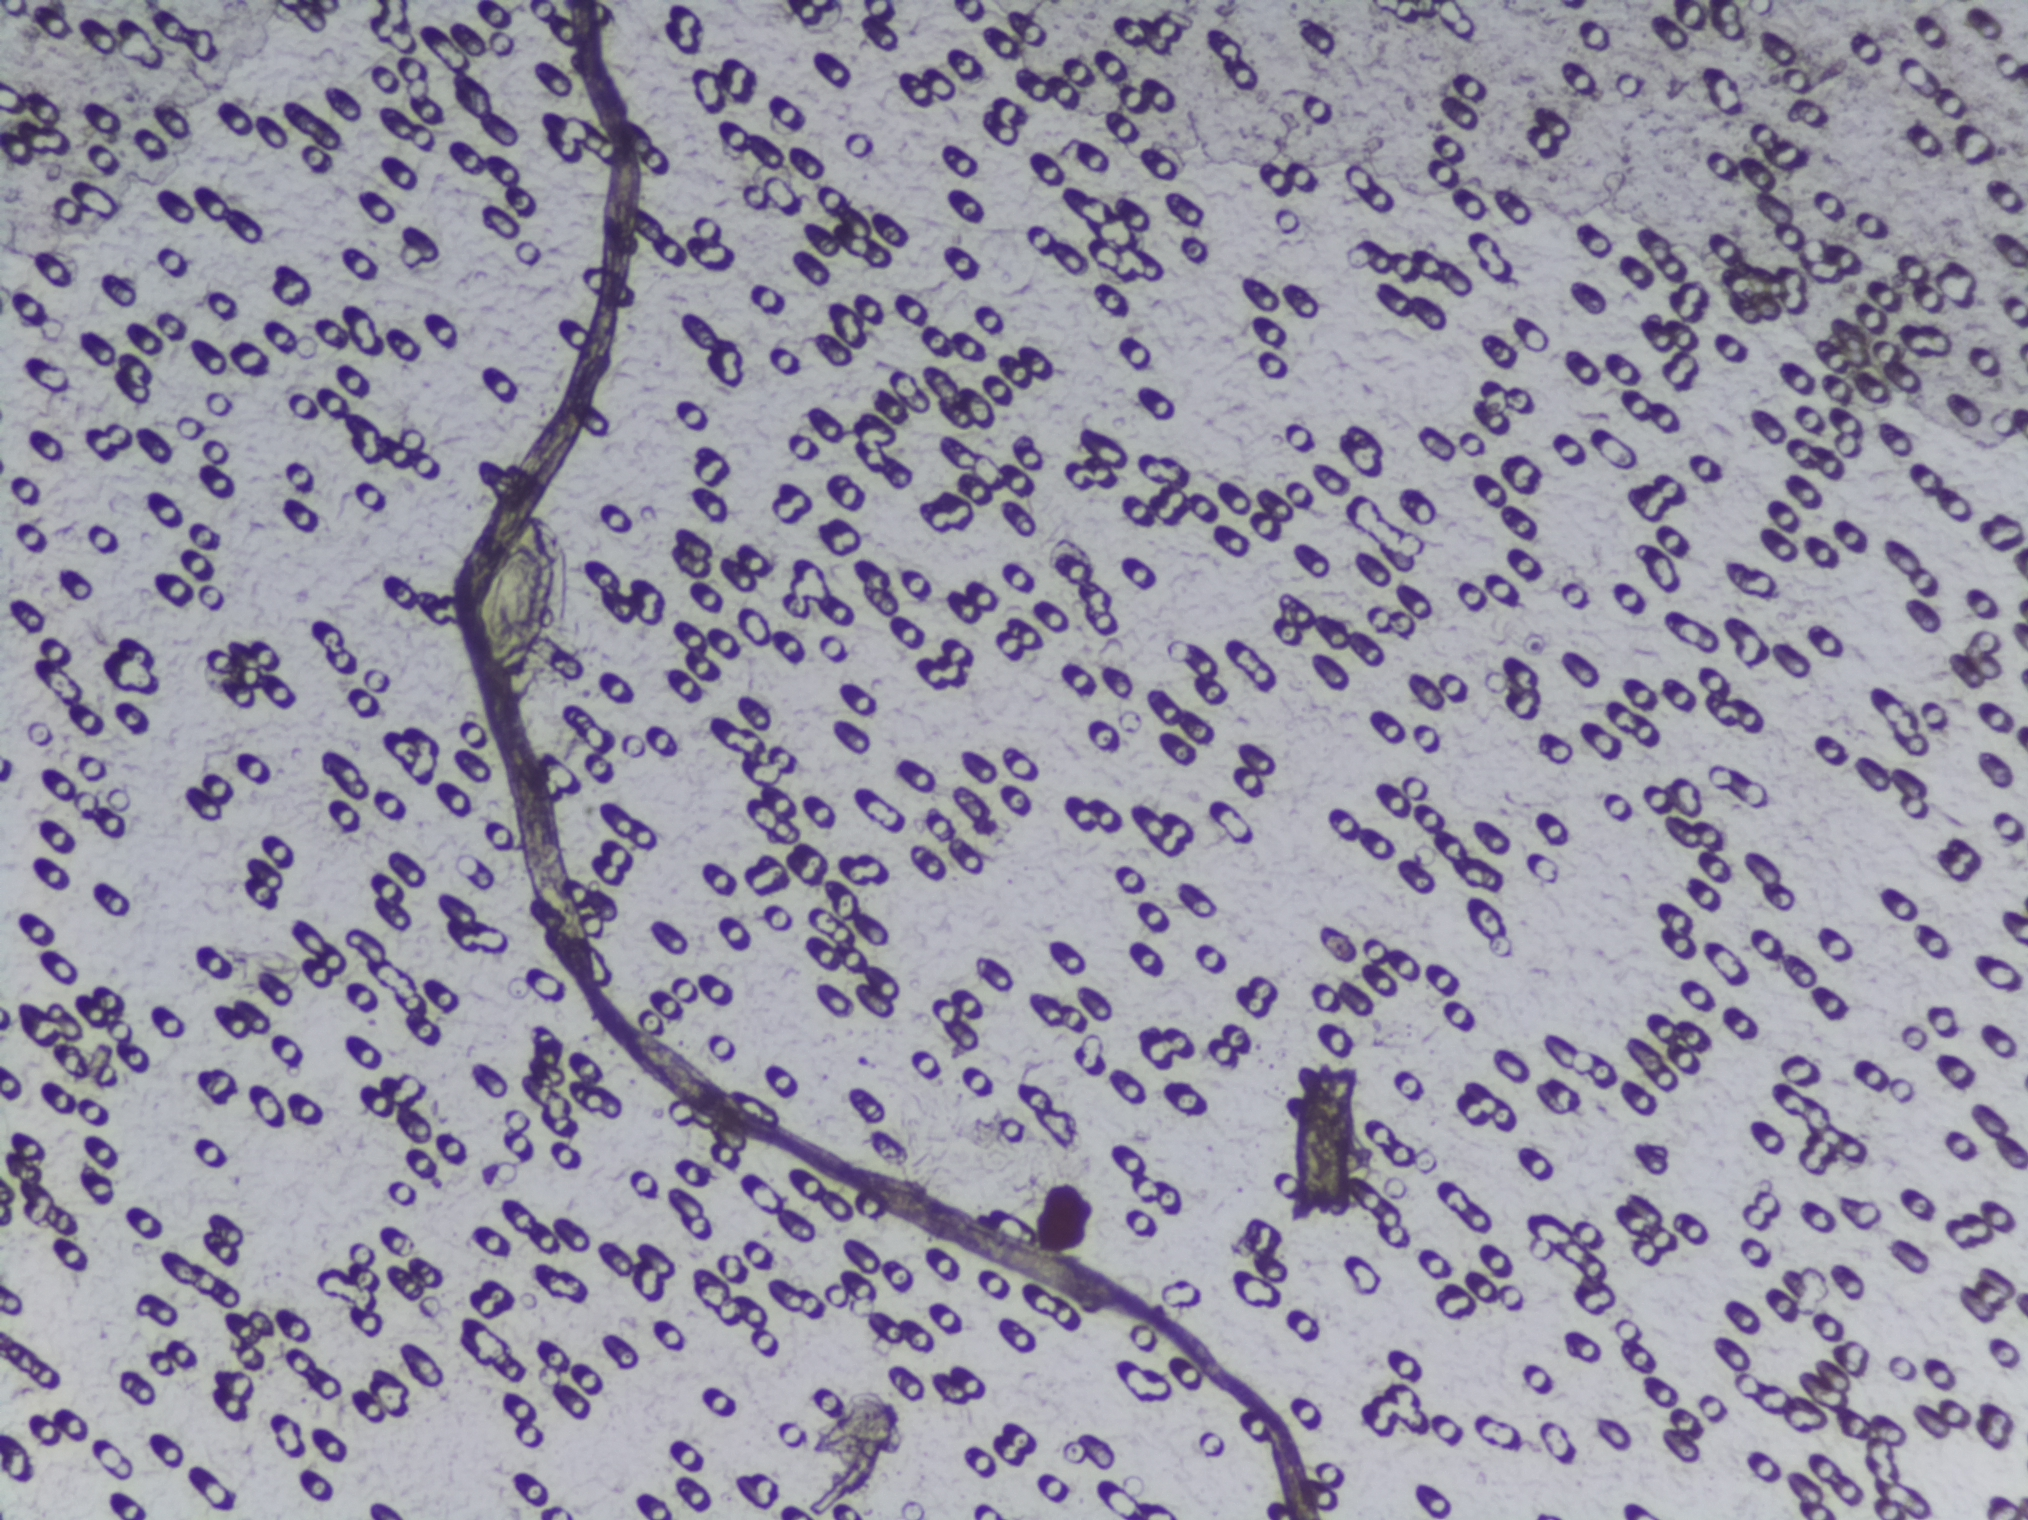
Photograph from an automated digital microscope: urine filter membrane, 4× objective.
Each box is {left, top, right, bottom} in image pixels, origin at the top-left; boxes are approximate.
One area of this image is outlined as Schistosoma eggs: {479, 494, 583, 709}. Marked pixels, not the box around them: about 0.6% of the image. A single outlined area may contain several eggs.